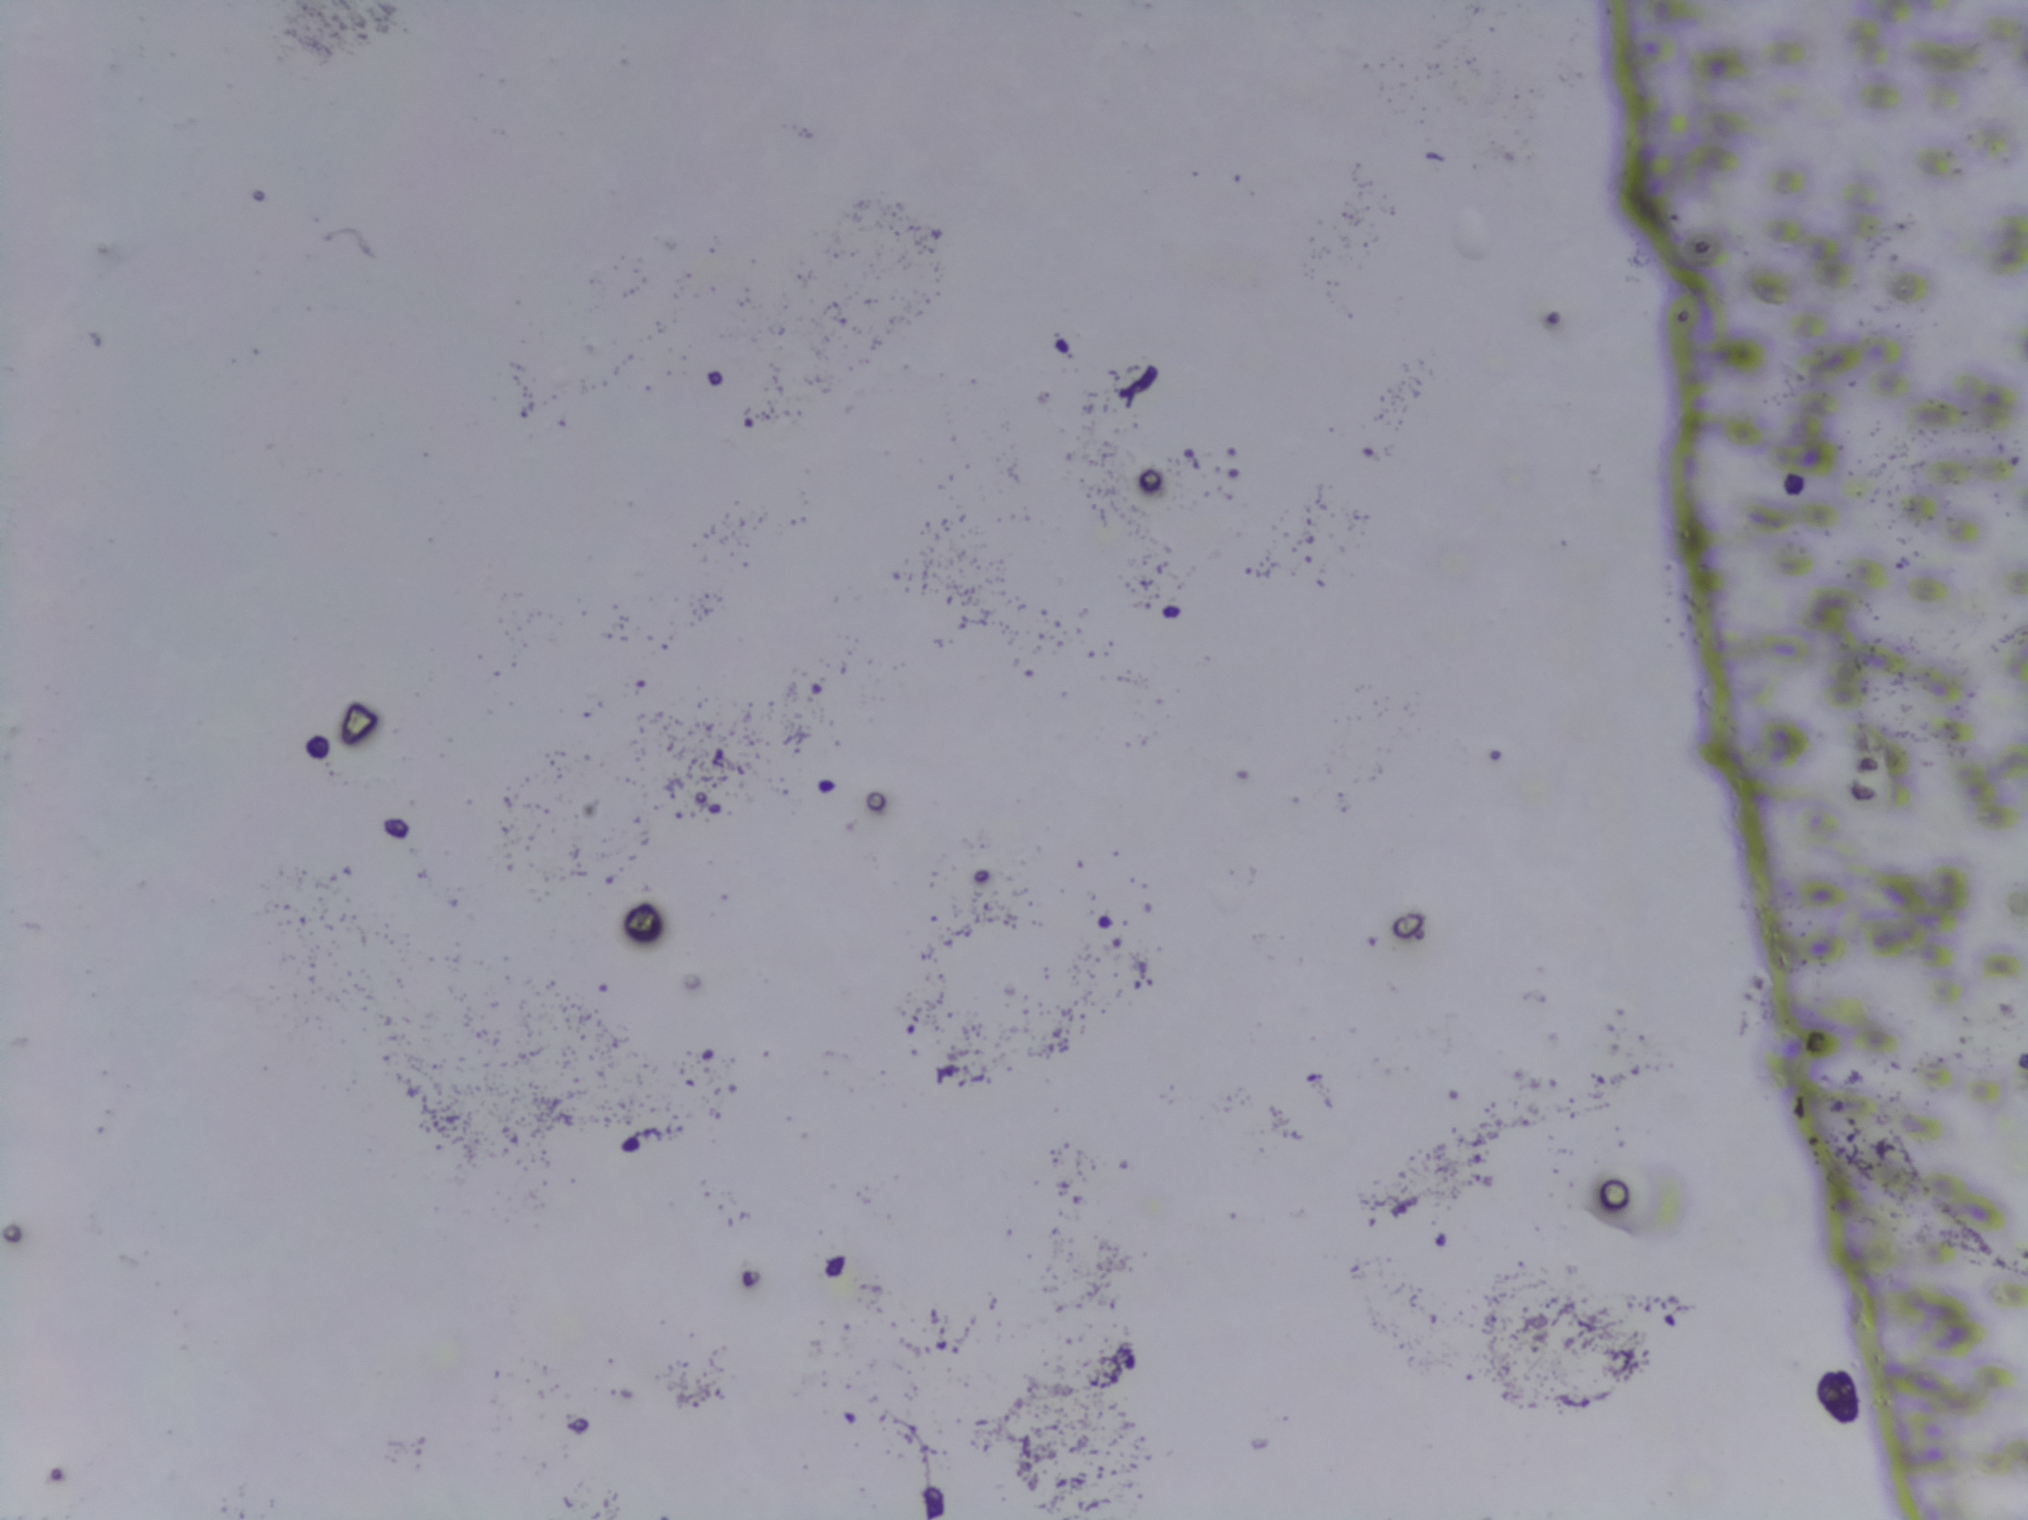
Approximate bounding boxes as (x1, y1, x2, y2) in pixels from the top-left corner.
The expert annotation outlines no Schistosoma egg in this image.
Photomicrograph of a urine filtration membrane, 4× objective.